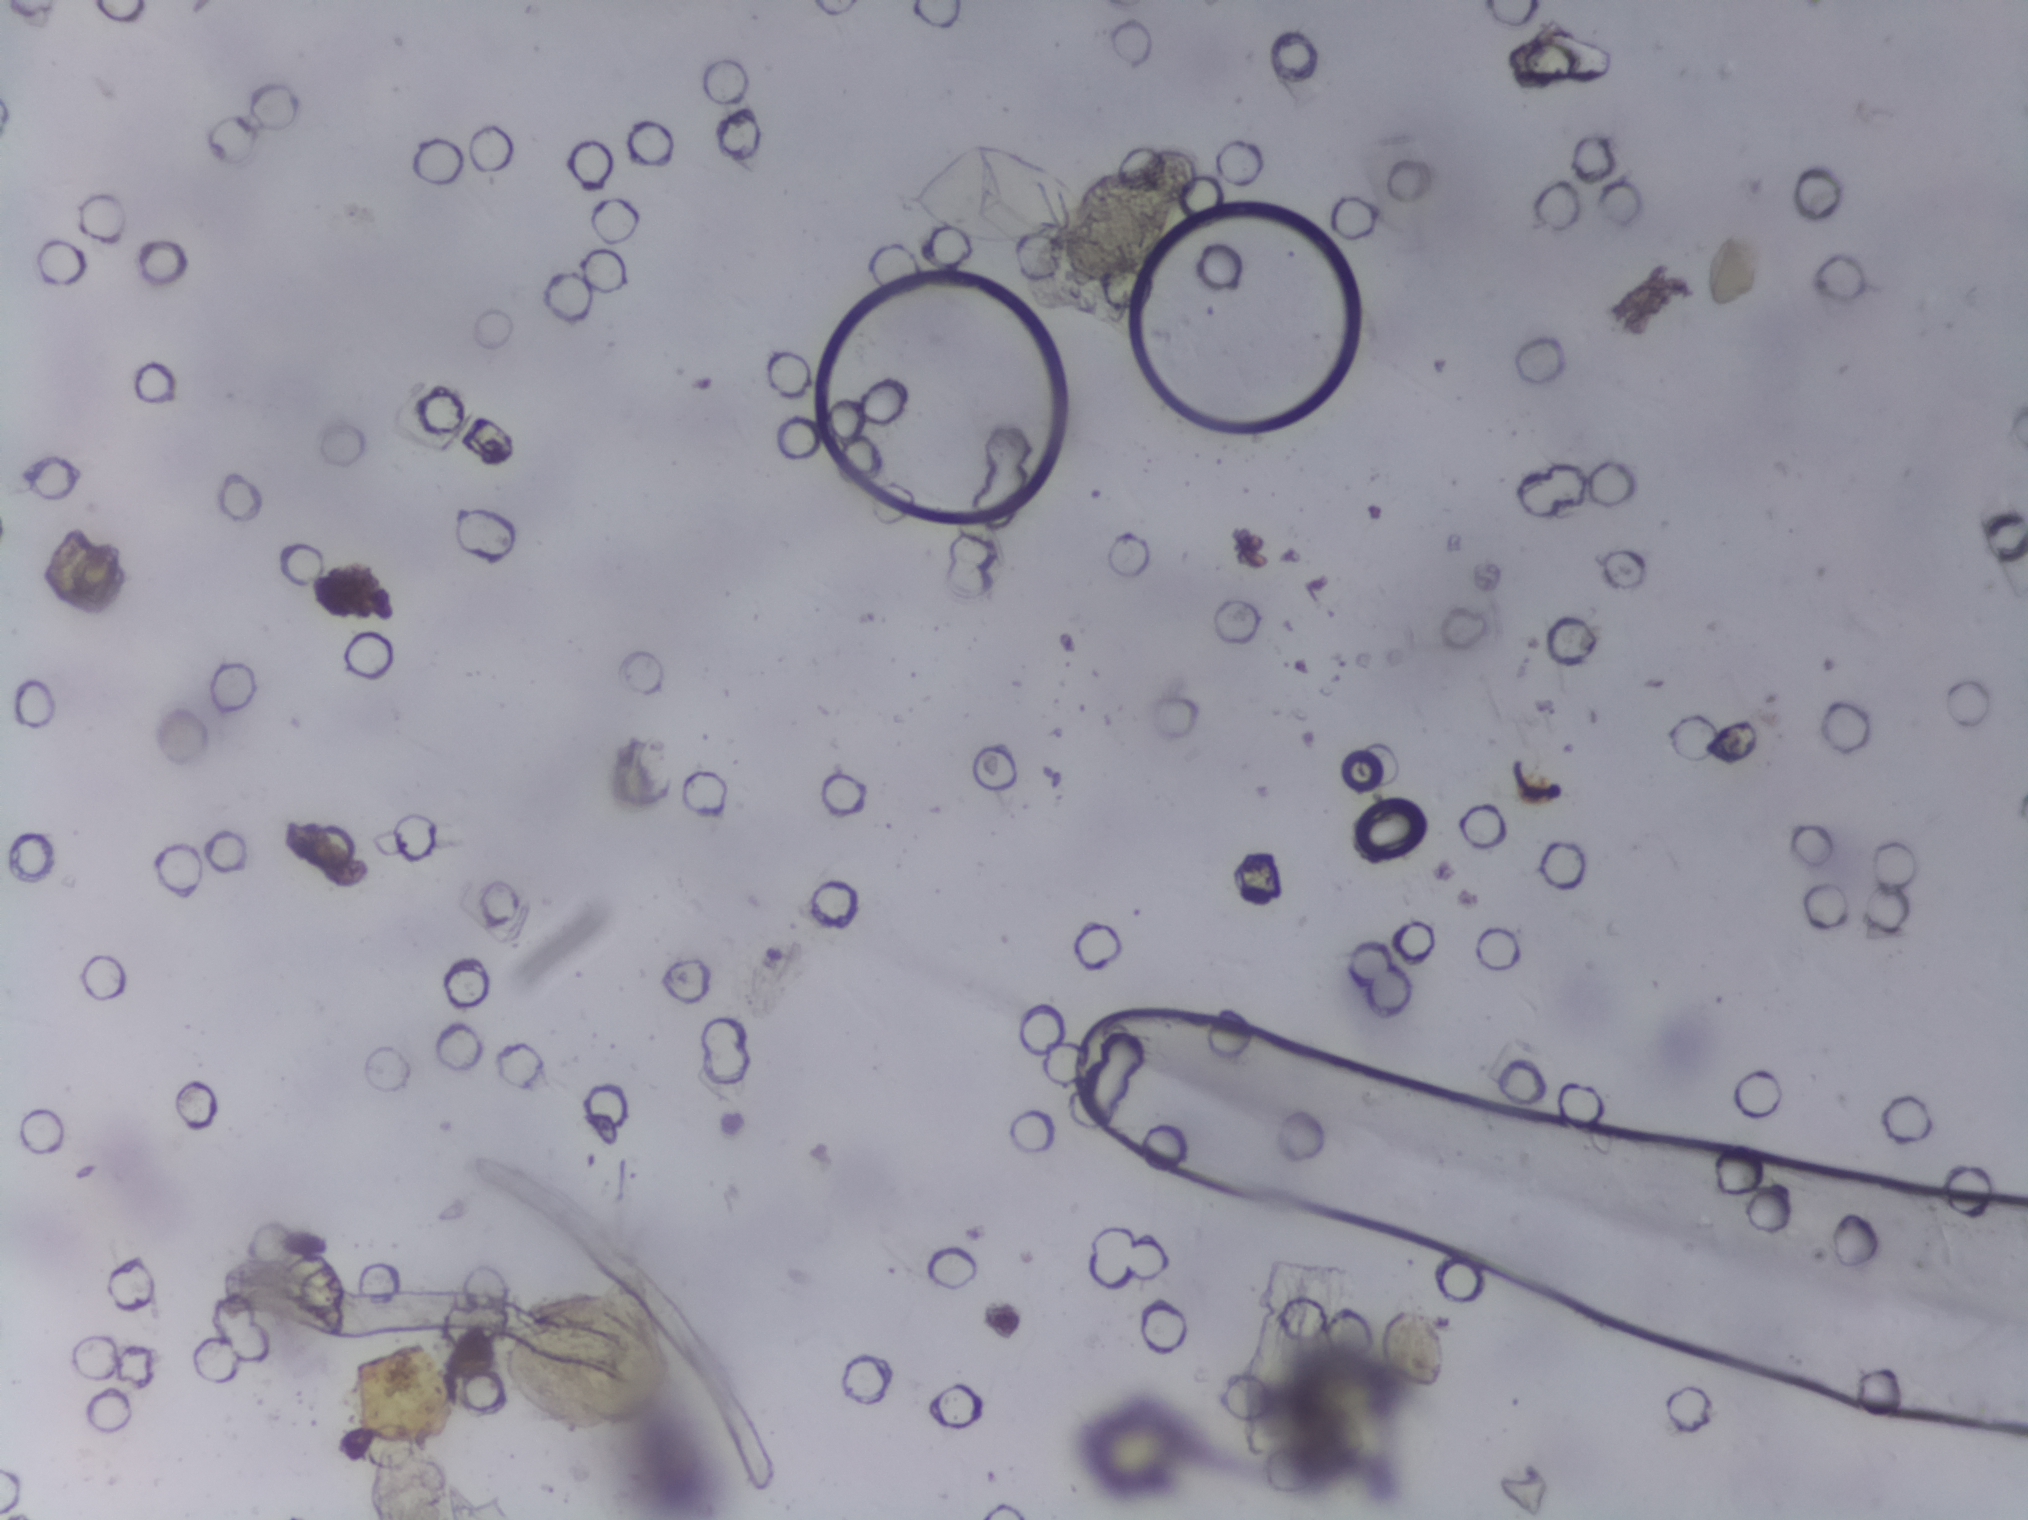
Urine filter membrane photographed through a 4× microscope objective. The image covers about 1.5 × 1.1 mm of the membrane.
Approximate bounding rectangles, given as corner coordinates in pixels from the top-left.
Findings: one area outlined as Schistosoma eggs. Location: (x1=901, y1=138, x2=1098, y2=247). An outlined area can hold more than one egg.